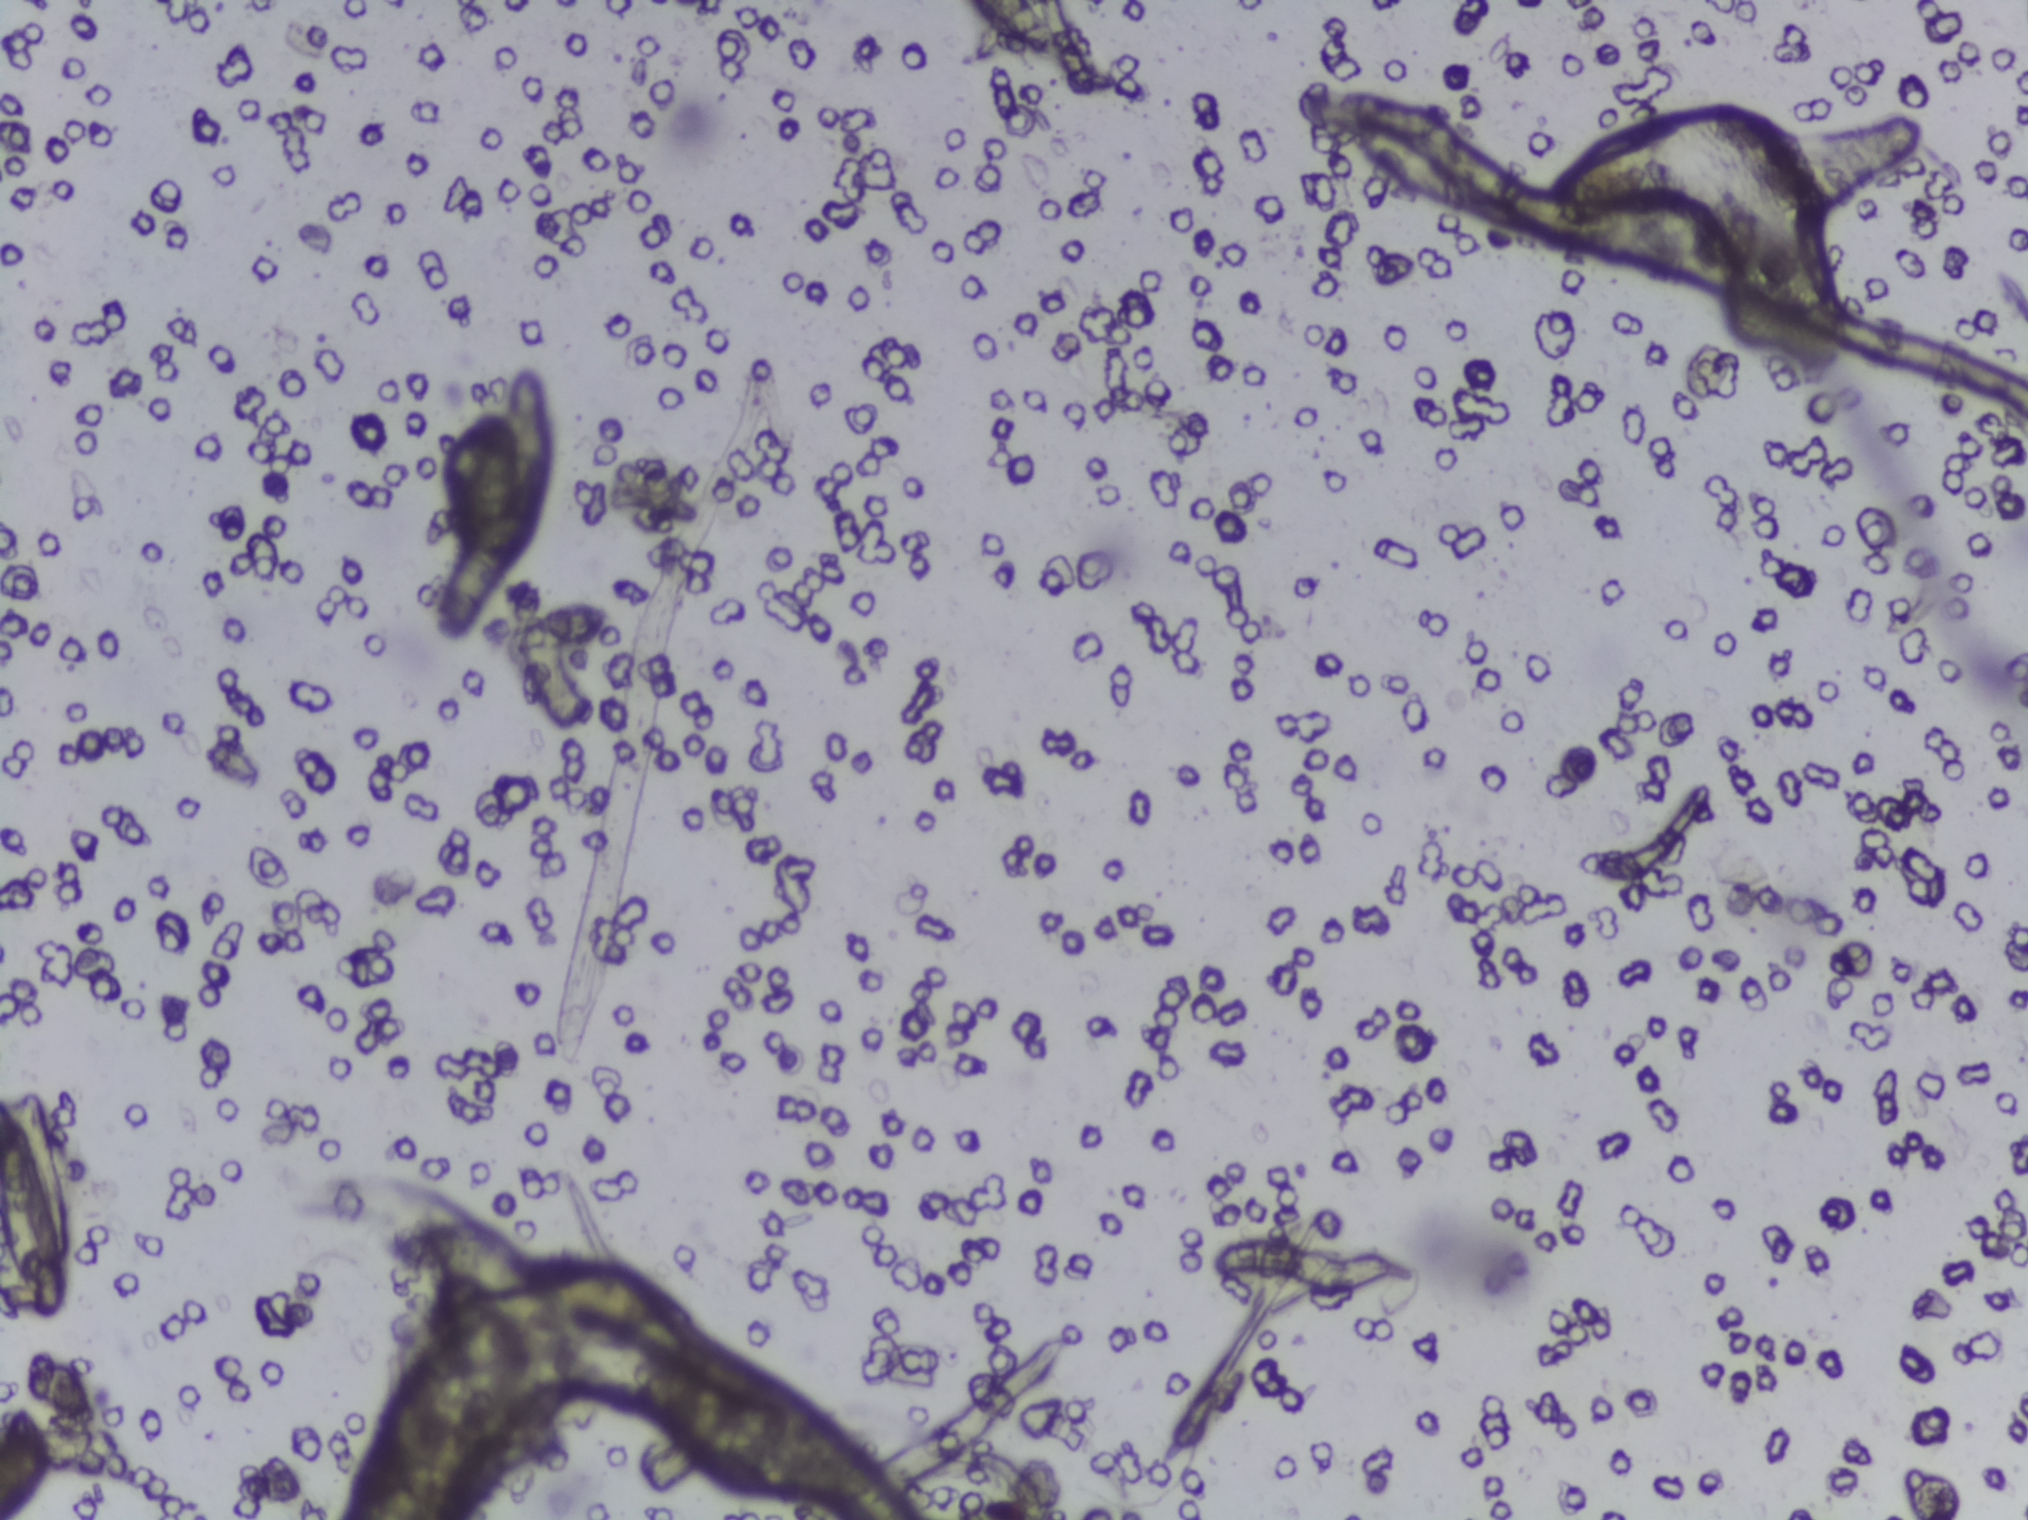
Urine filtration membrane under a 4× objective, photographed by an automated digital microscope. Field of view: about 1.5 mm wide and 1.1 mm high.
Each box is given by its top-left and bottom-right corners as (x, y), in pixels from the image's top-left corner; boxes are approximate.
Schistosoma eggs: none outlined.